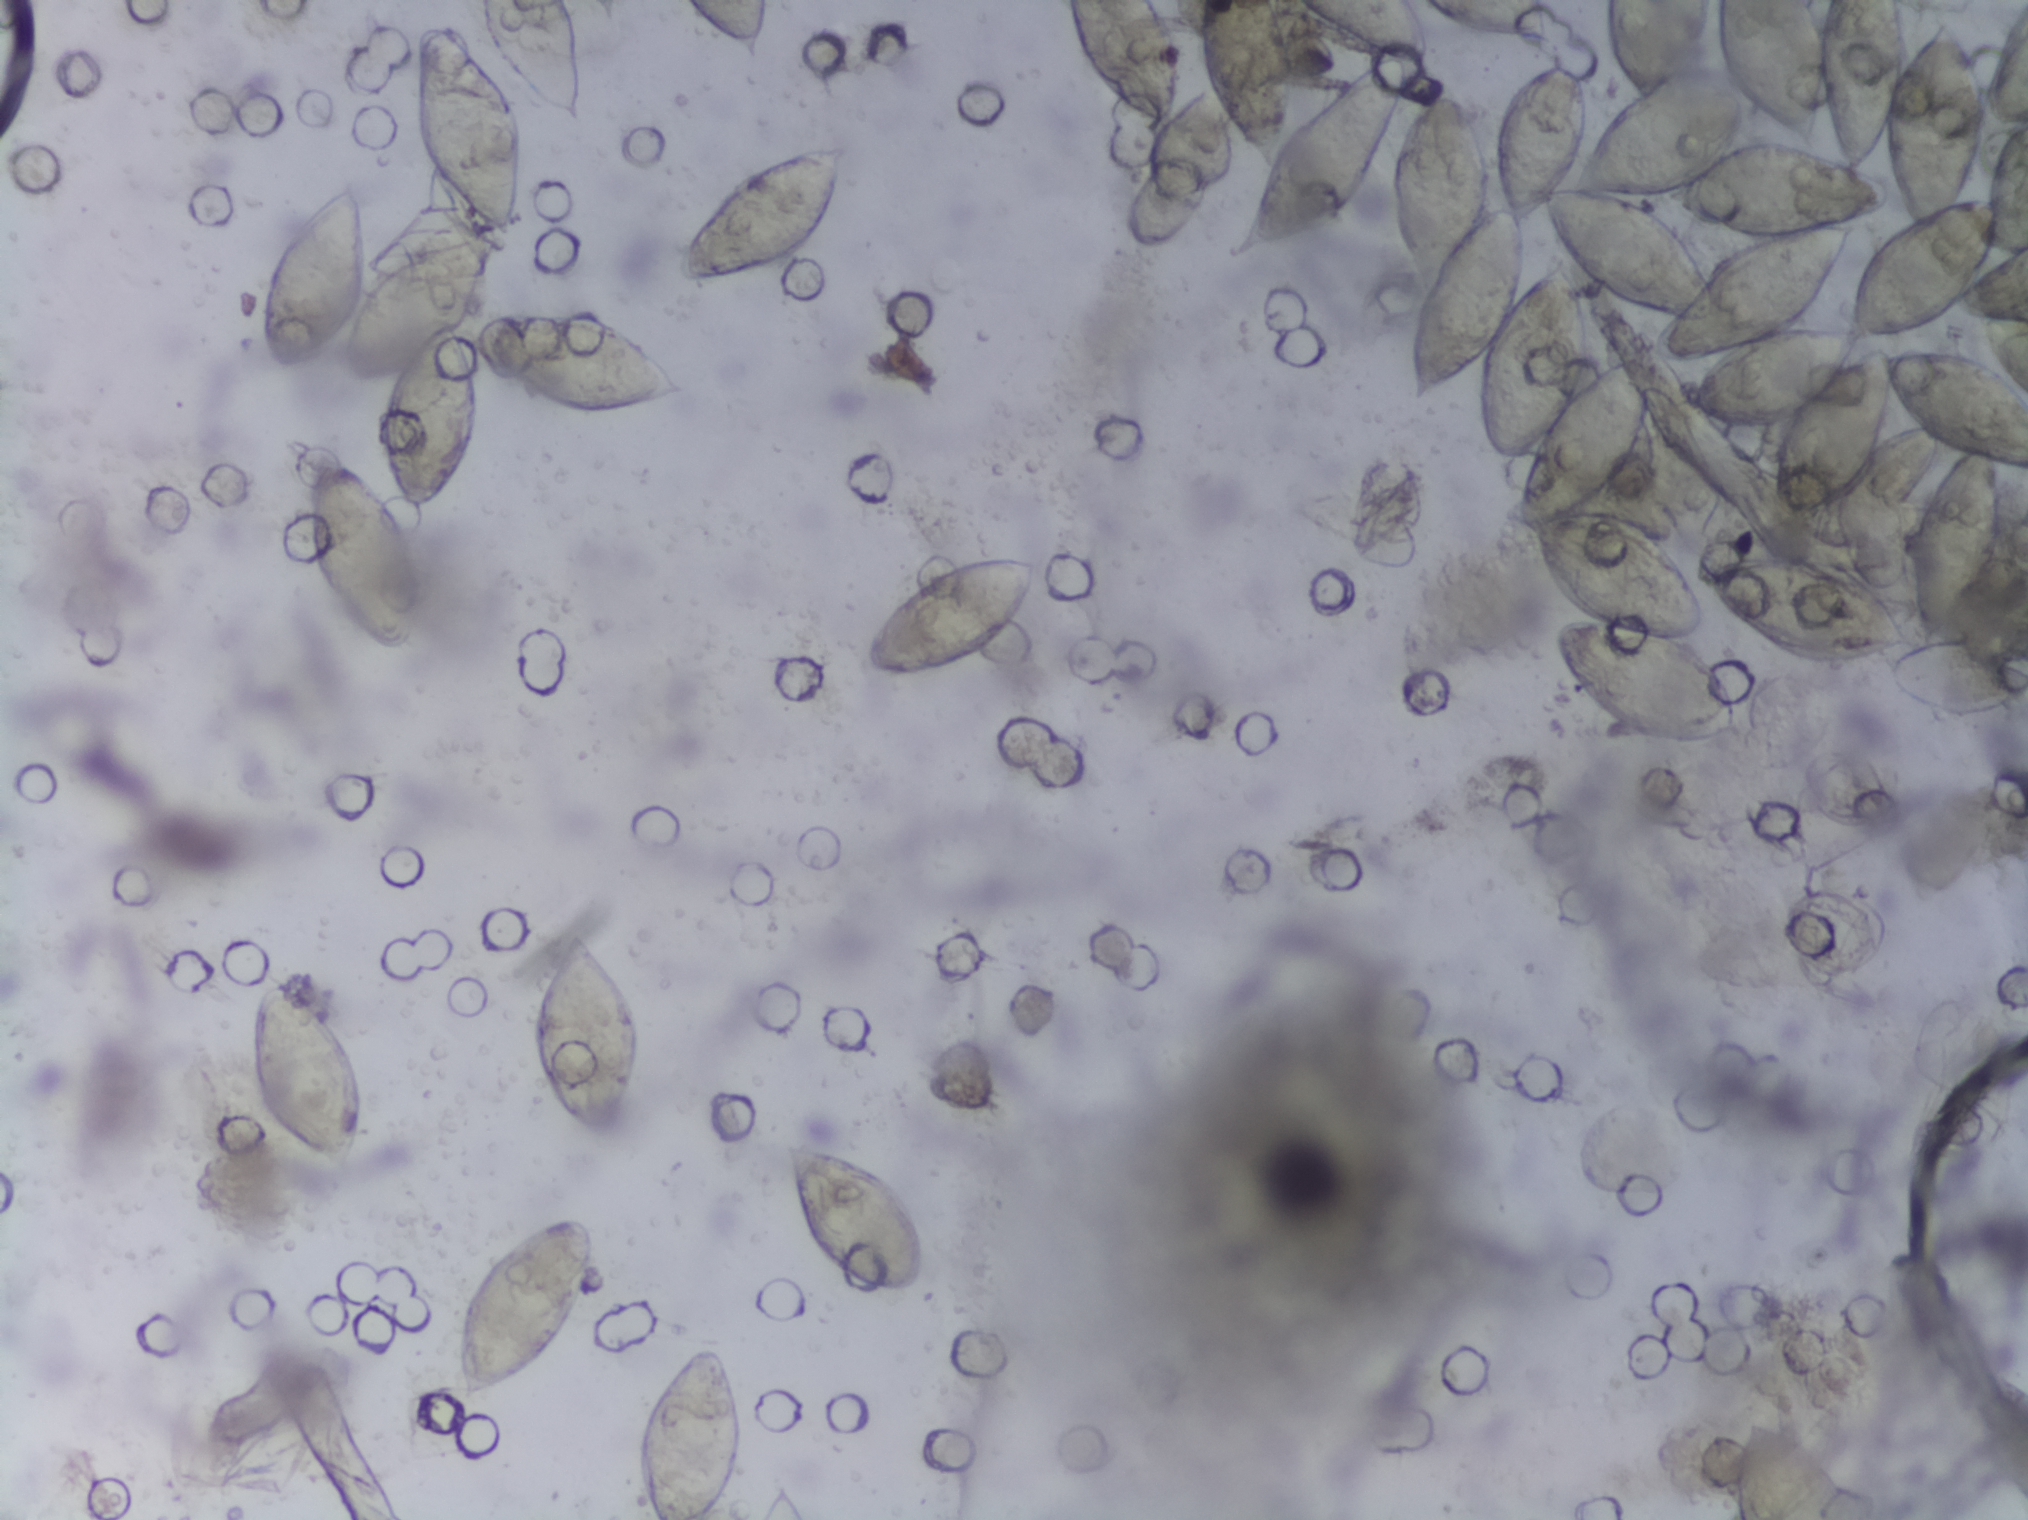
Microscope photograph (4× objective) of a membrane that a urine sample was filtered through. The field of view is about 1.5 mm × 1.1 mm.
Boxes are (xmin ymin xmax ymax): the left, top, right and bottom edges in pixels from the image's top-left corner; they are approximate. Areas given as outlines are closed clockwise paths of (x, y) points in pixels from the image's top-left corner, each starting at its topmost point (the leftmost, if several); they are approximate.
Schistosoma egg areas, outlined: box (xmin=247 ymin=953 xmax=380 ymax=1180); box (xmin=290 ymin=438 xmax=428 ymax=657); outline (477, 0), (567, 0), (584, 33), (594, 117), (586, 131), (575, 131), (528, 102), (534, 136), (530, 218), (520, 239), (500, 240), (494, 283), (460, 322), (462, 333), (467, 335), (465, 324), (473, 316), (490, 308), (583, 308), (674, 358), (696, 391), (641, 419), (560, 419), (494, 375), (469, 340), (482, 440), (448, 507), (419, 517), (403, 505), (385, 467), (385, 390), (345, 389), (338, 351), (300, 373), (281, 375), (269, 359), (261, 284), (279, 232), (350, 170), (366, 178), (379, 257), (405, 228), (470, 213), (426, 168), (411, 140), (407, 42), (419, 20), (422, 26), (442, 20), (478, 34), (494, 50) (a cluster of eggs; reaching the top edge of the frame); box (xmin=441 ymin=1210 xmax=594 ymax=1413); box (xmin=530 ymin=922 xmax=644 ymax=1149); box (xmin=631 ymin=1342 xmax=752 ymax=1519) (reaching the bottom edge of the frame); box (xmin=686 ymin=0 xmax=772 ymax=64) (reaching the top edge of the frame); box (xmin=664 ymin=135 xmax=857 ymax=290); box (xmin=772 ymin=1138 xmax=937 ymax=1310); box (xmin=854 ymin=546 xmax=1042 ymax=684); box (xmin=1063 ymin=0 xmax=1180 ymax=126) (reaching the top edge of the frame); box (xmin=1424 ymin=0 xmax=1553 ymax=45) (reaching the top edge of the frame); outline (1193, 0), (1275, 0), (1283, 9), (1298, 46), (1290, 118), (1316, 103), (1367, 54), (1312, 20), (1294, 0), (1411, 0), (1433, 50), (1426, 62), (1412, 63), (1410, 98), (1396, 132), (1425, 92), (1454, 81), (1478, 109), (1492, 159), (1491, 196), (1504, 194), (1495, 169), (1495, 104), (1533, 58), (1555, 49), (1586, 70), (1591, 140), (1627, 101), (1631, 93), (1604, 51), (1606, 0), (1812, 0), (1818, 10), (1824, 0), (1905, 0), (1907, 51), (1924, 29), (1945, 18), (1971, 39), (1985, 68), (2001, 9), (2008, 0), (2027, 0), (2027, 474), (1995, 467), (2005, 494), (1987, 568), (1965, 616), (1941, 634), (2023, 653), (2026, 693), (1998, 721), (1947, 723), (1882, 679), (1878, 660), (1815, 675), (1740, 633), (1708, 600), (1710, 632), (1698, 643), (1729, 675), (1743, 716), (1741, 732), (1706, 748), (1671, 748), (1597, 718), (1553, 657), (1553, 622), (1566, 612), (1544, 590), (1511, 508), (1519, 458), (1489, 456), (1477, 433), (1478, 368), (1443, 387), (1428, 405), (1409, 400), (1405, 300), (1412, 283), (1389, 226), (1383, 192), (1389, 154), (1308, 248), (1271, 259), (1229, 257), (1223, 250), (1262, 161), (1212, 107), (1187, 37) (a cluster of eggs; reaching the top and right edges of the frame; with gaps inside, about 9.7% of the space inside its outline); box (xmin=1716 ymin=1404 xmax=1867 ymax=1519) (reaching the bottom edge of the frame). The marked pixels themselves, not the boxes and the outlines around them, cover about 21% of the image. A single outlined area may contain several eggs.